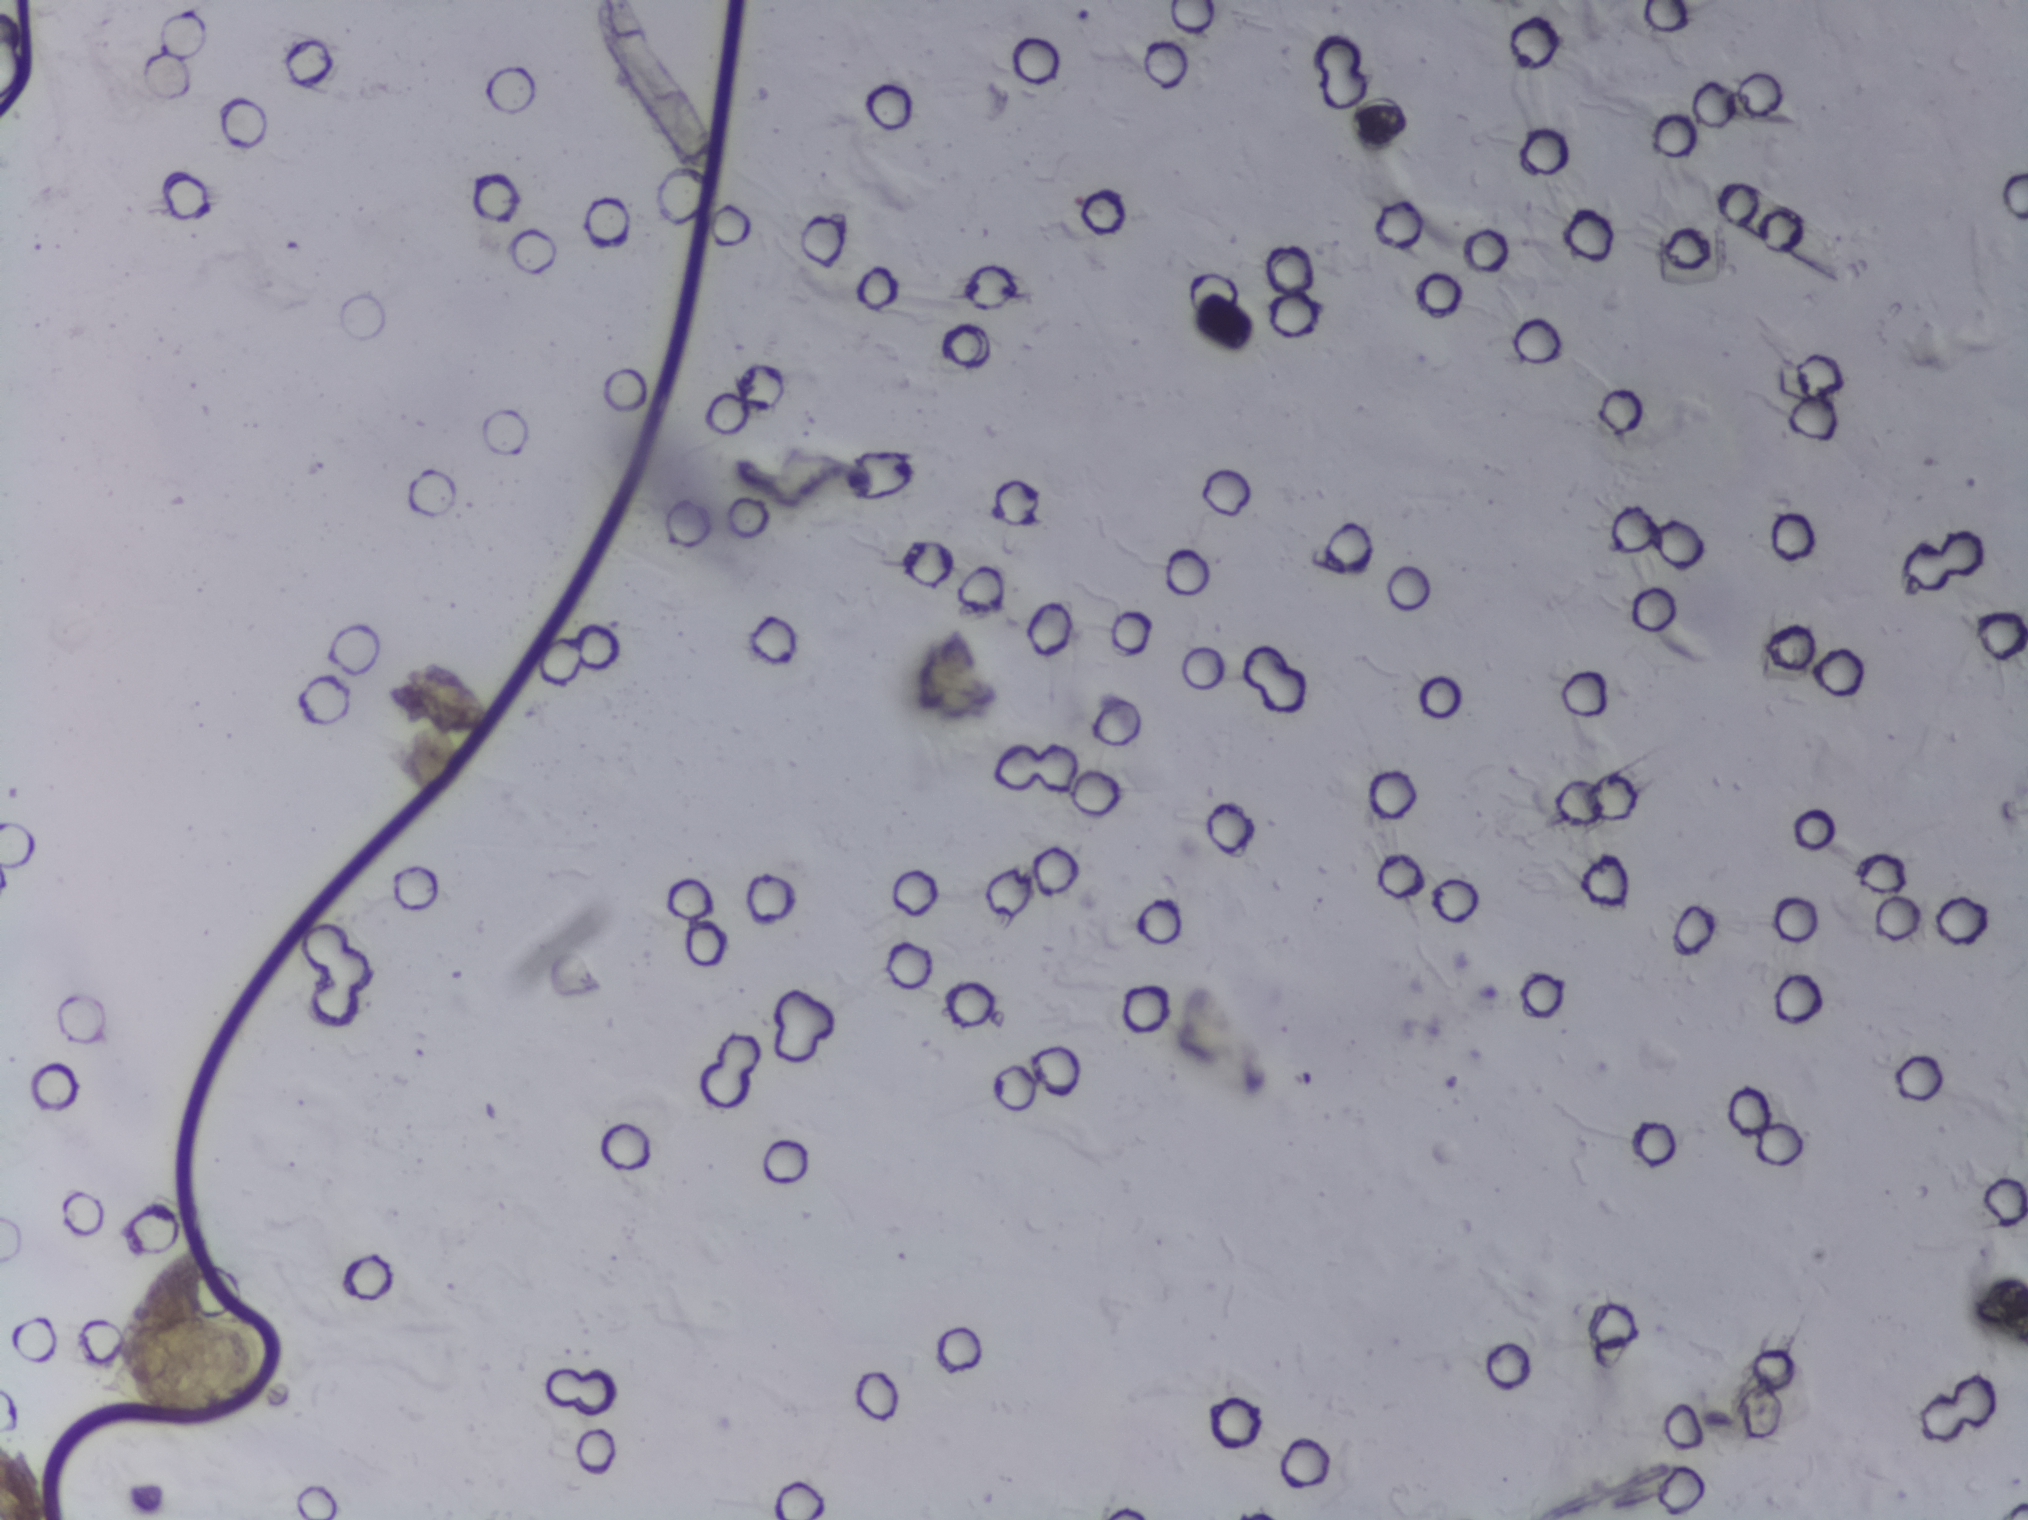
One field of view of a urine filter membrane, 4× objective, 2028 × 1520 pixels.
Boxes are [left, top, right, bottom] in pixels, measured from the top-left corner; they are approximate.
One area of this image is outlined as Schistosoma eggs: [96, 1316, 269, 1409]. Marked pixels, not the box around them: about 0.4% of the image. An outlined area can hold more than one egg.